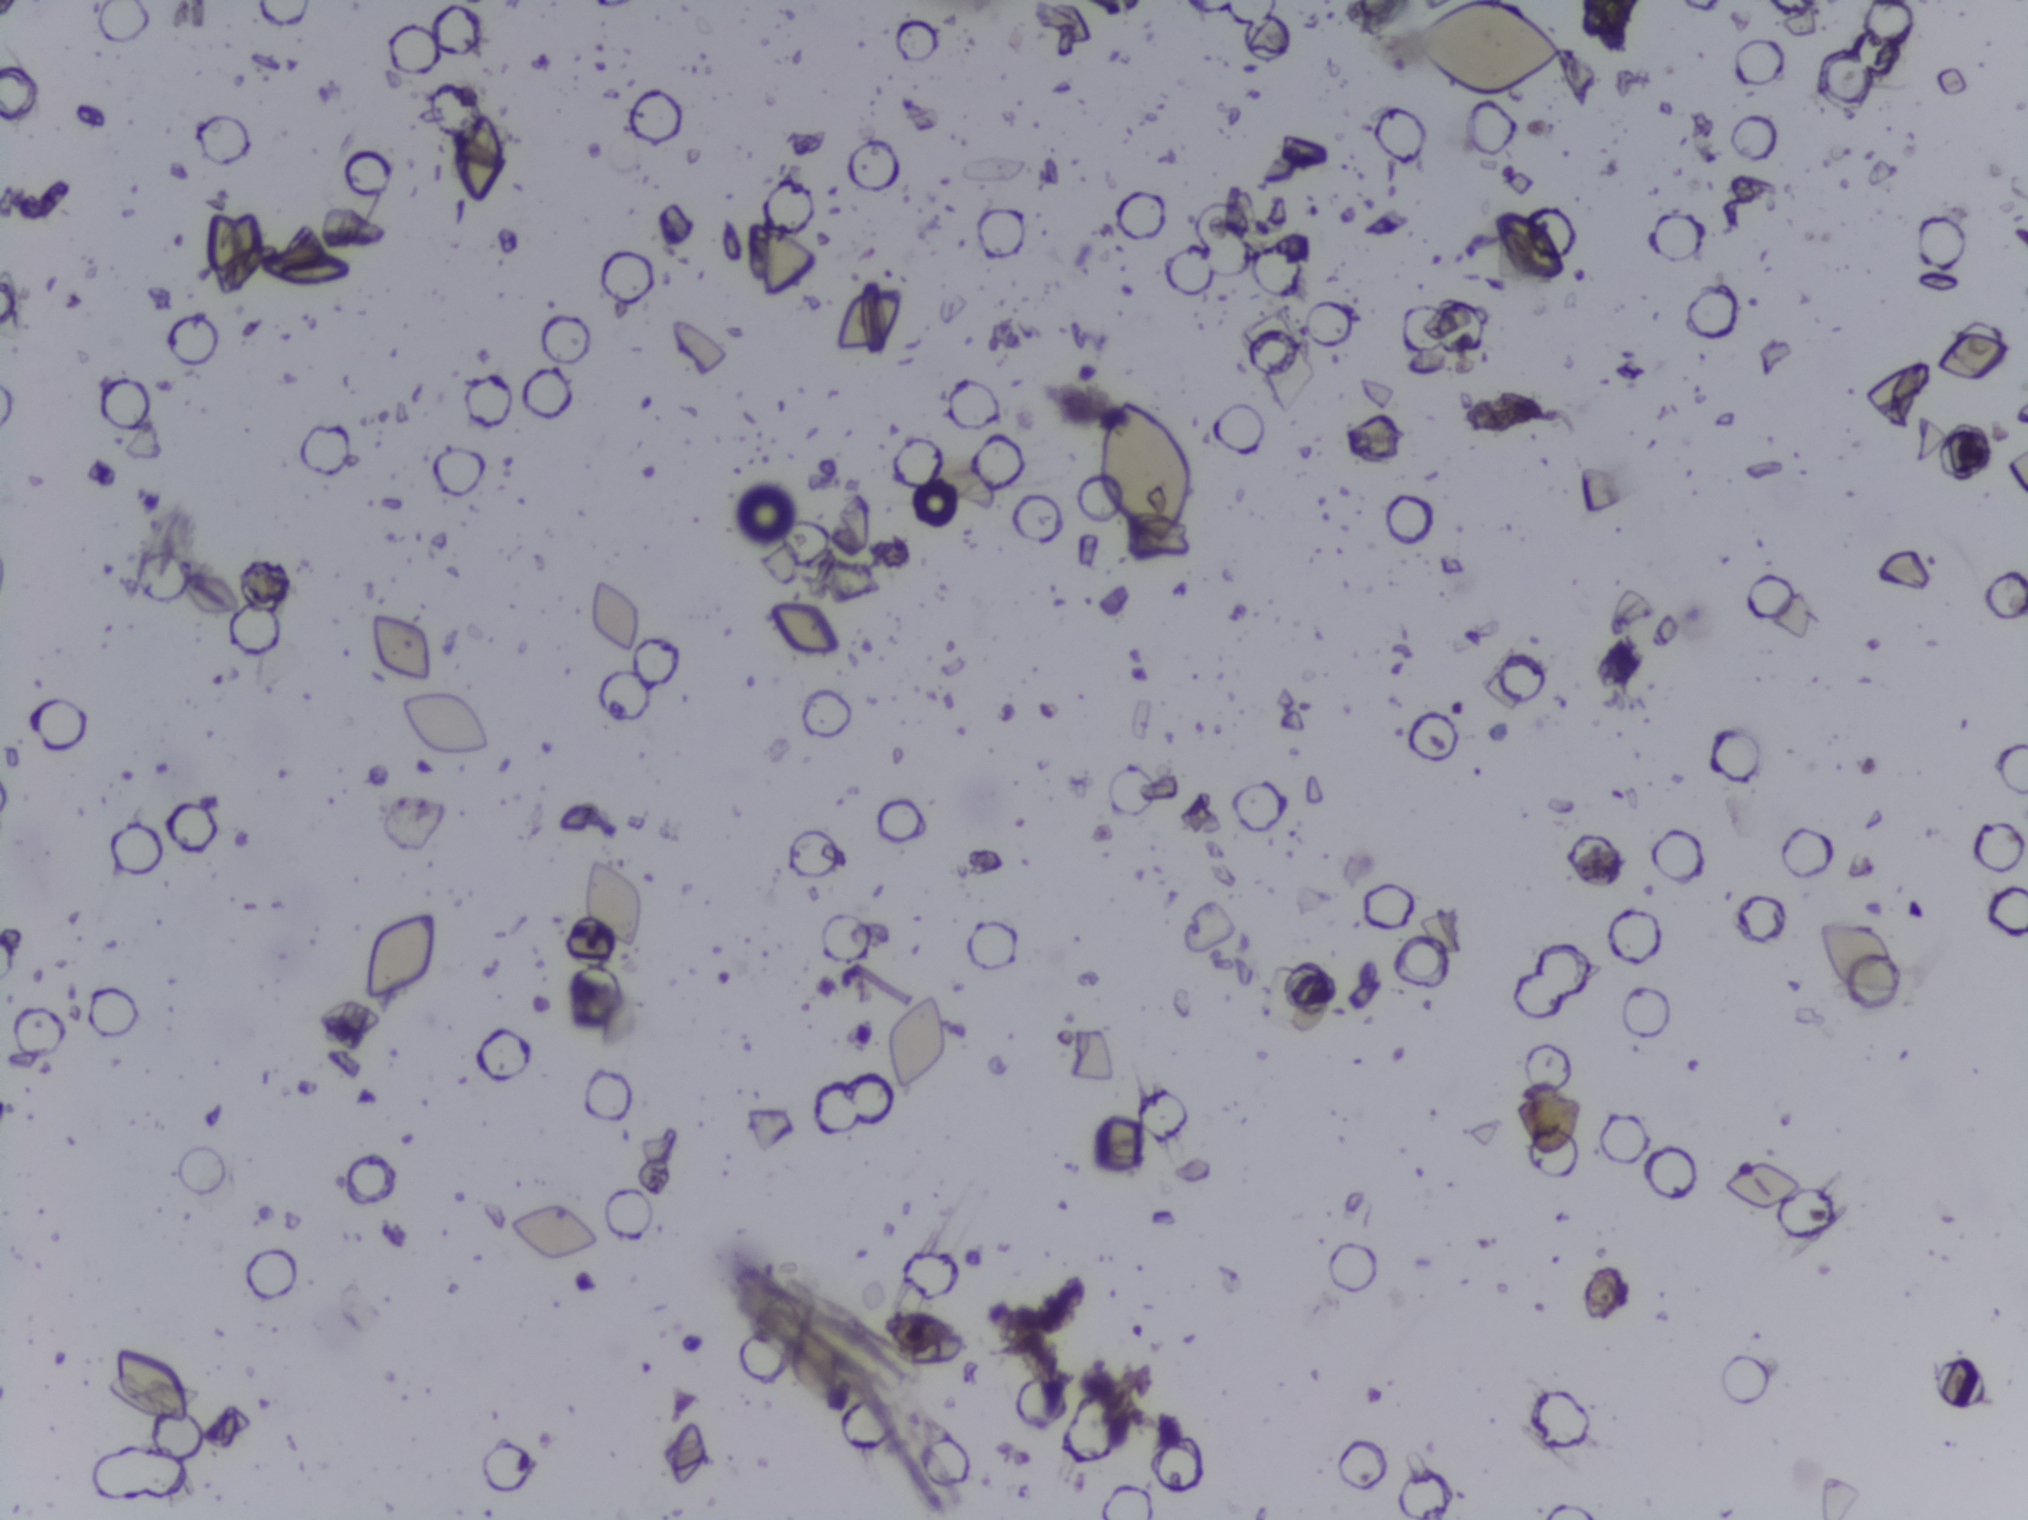
Photograph from an automated digital microscope: urine filter membrane, 4× objective. Field of view: about 1.5 mm wide and 1.1 mm high.
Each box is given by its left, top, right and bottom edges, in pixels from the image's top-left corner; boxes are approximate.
The expert annotation marks no Schistosoma egg in this field of view.